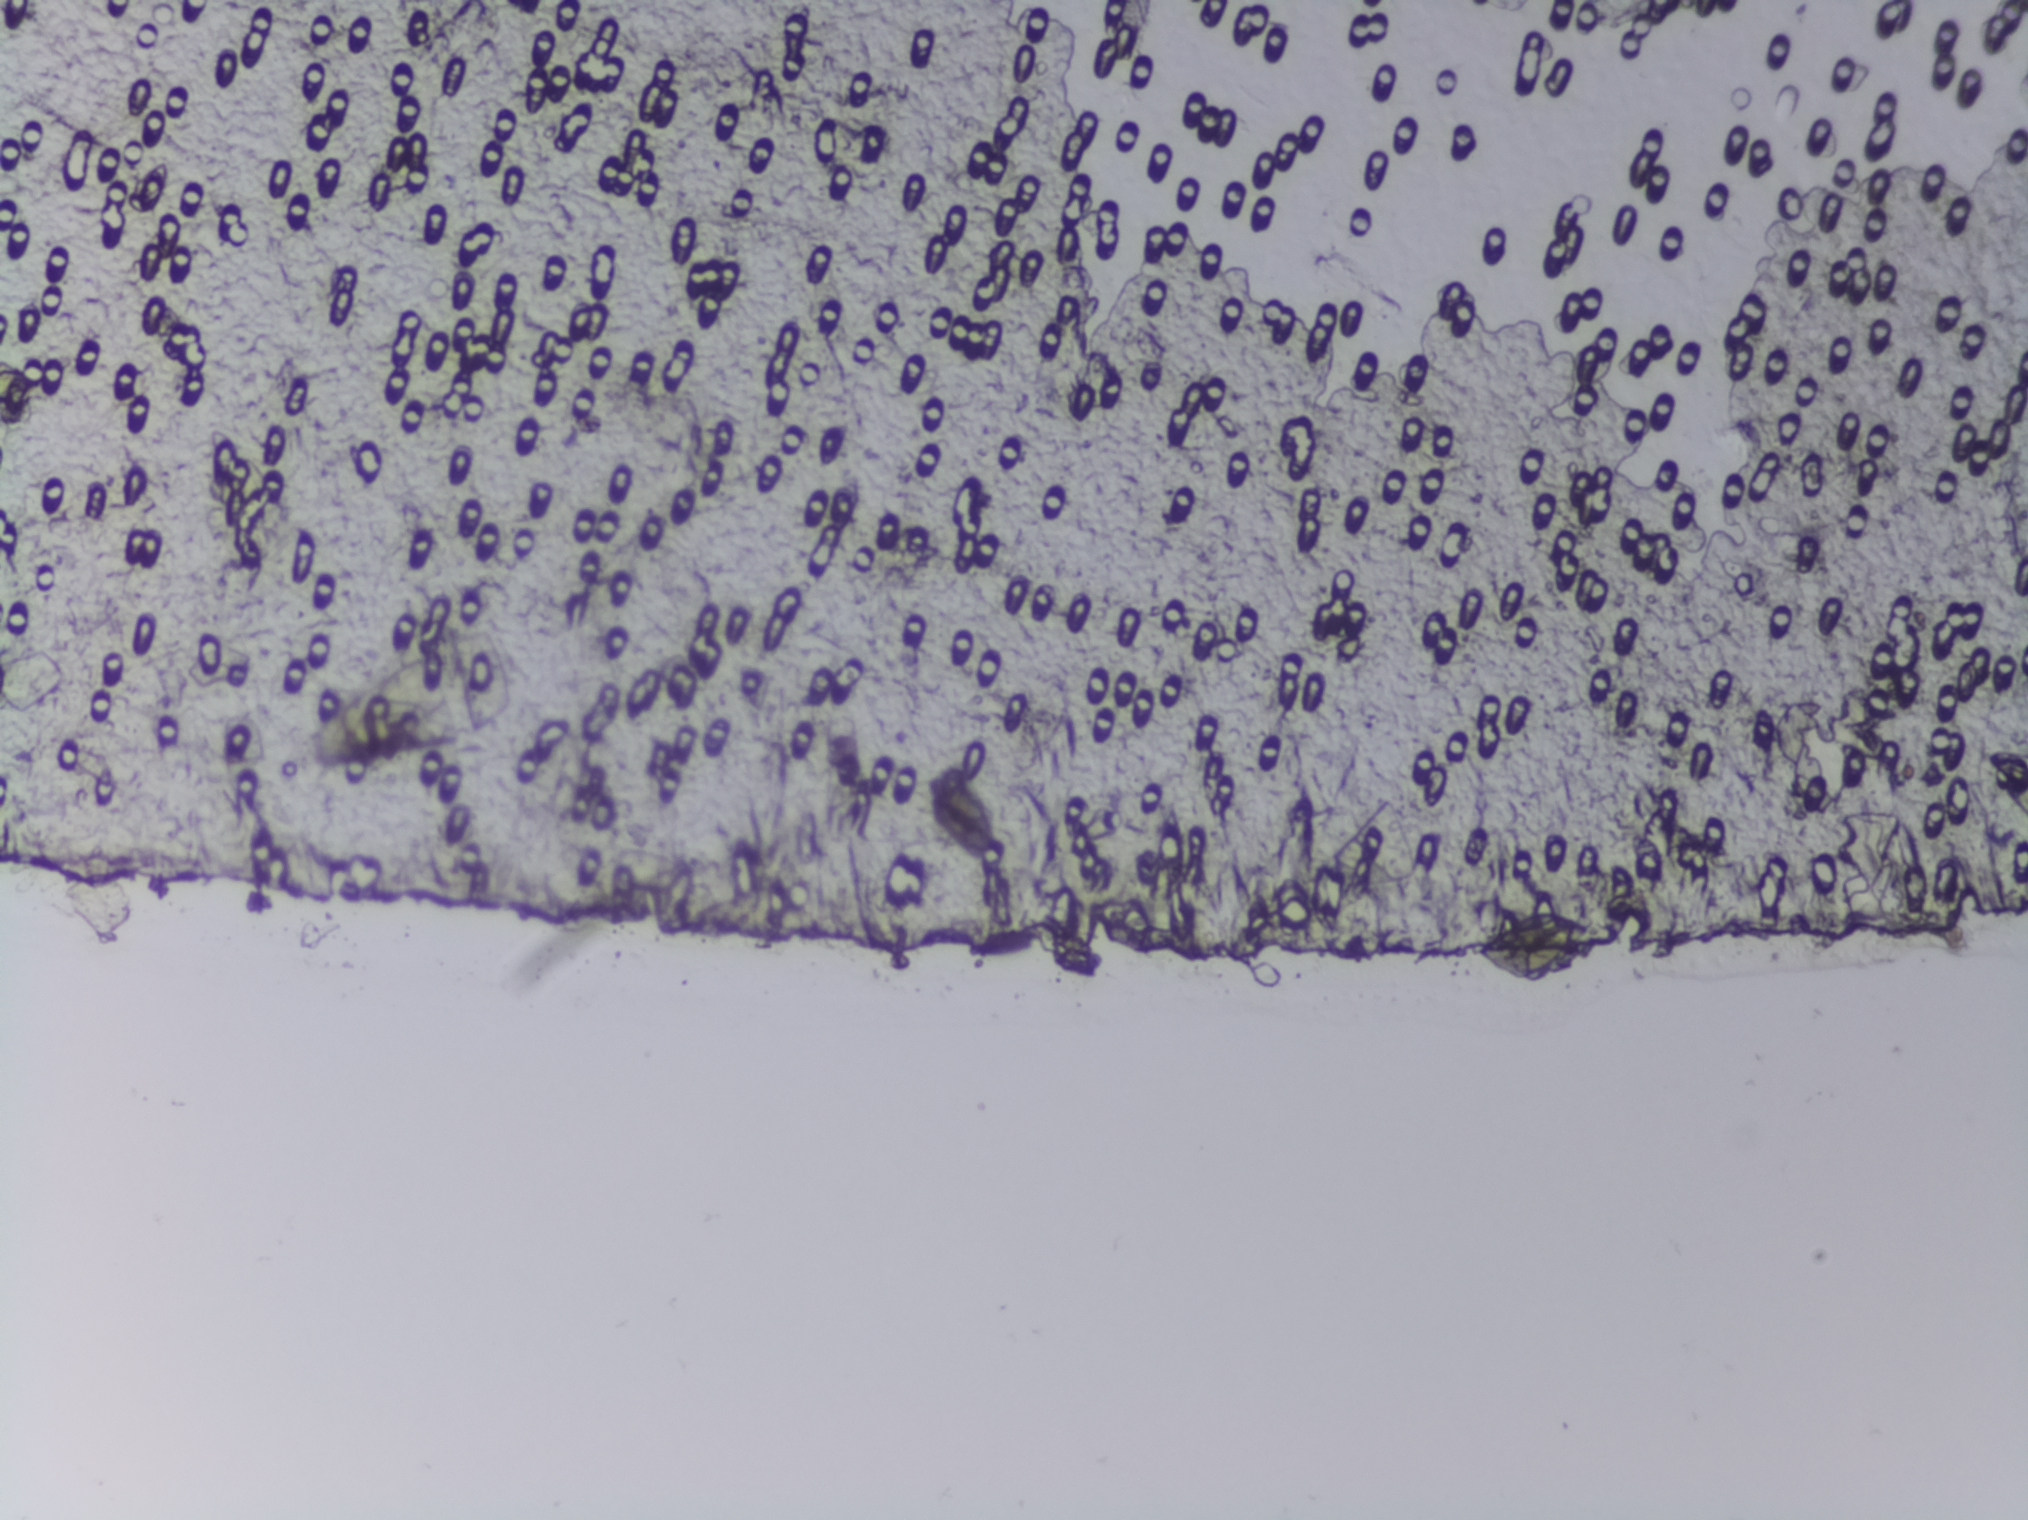
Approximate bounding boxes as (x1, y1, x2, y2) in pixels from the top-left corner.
The expert annotation outlines no Schistosoma egg in this image.
One field of view of a urine filter membrane, 4× objective, 2028 × 1520 pixels. The image covers about 1.5 × 1.1 mm of the membrane.